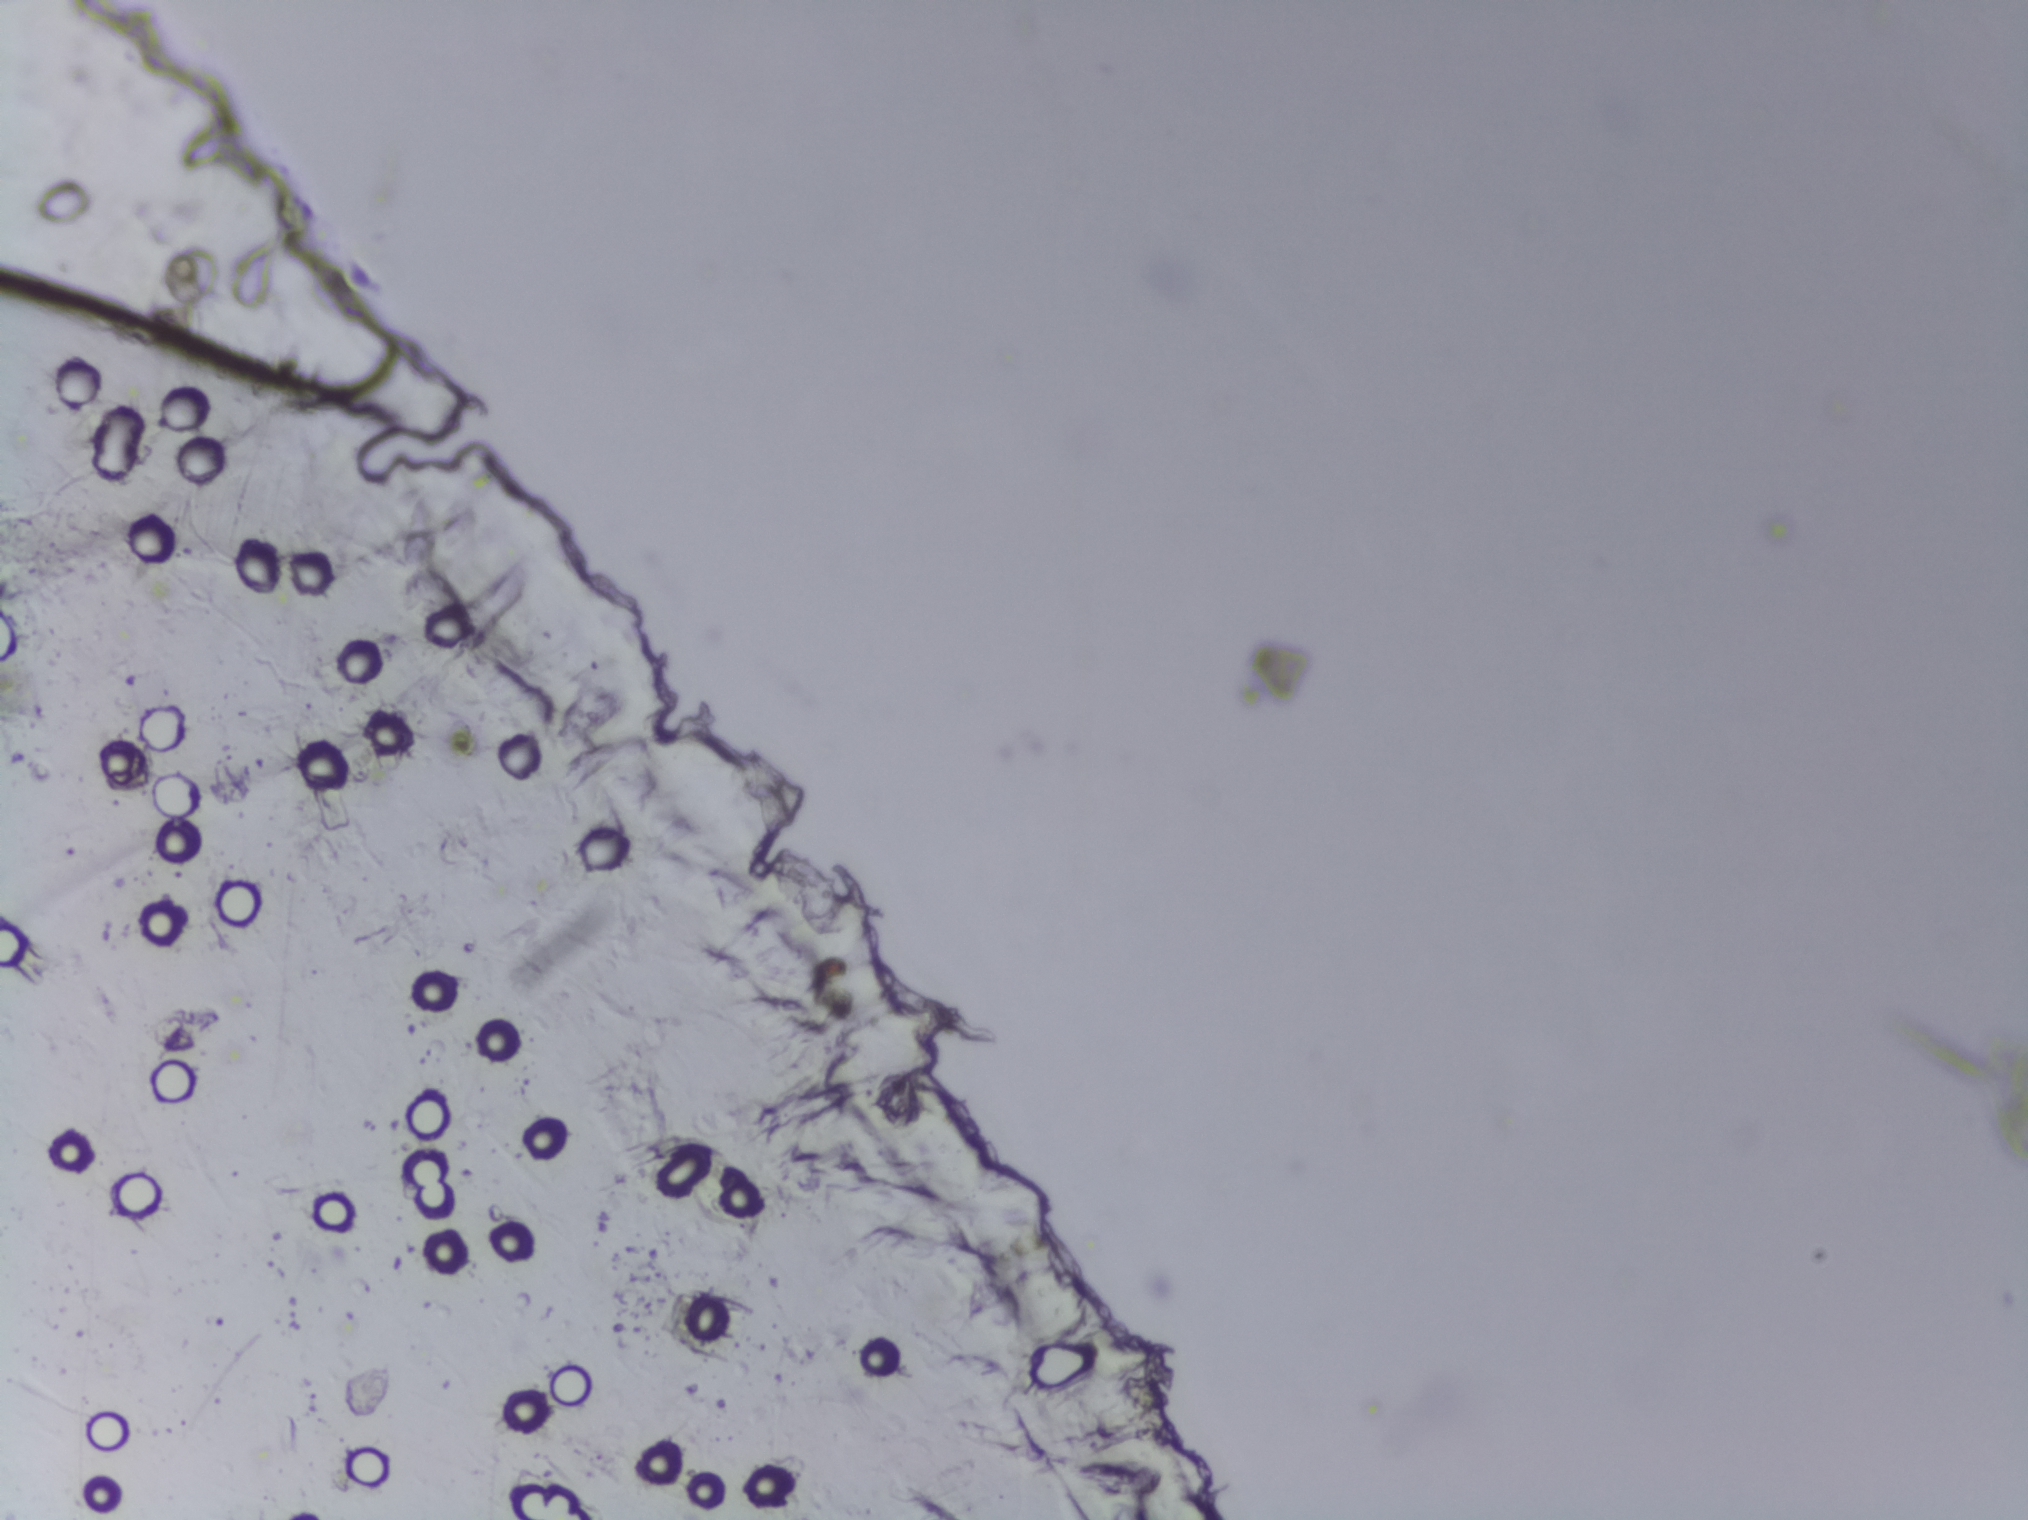
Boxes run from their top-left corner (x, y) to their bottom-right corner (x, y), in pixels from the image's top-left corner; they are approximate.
Schistosoma eggs: none outlined.
Urine filtration membrane under a 4× objective, photographed by an automated digital microscope. The field of view is about 1.5 mm × 1.1 mm.